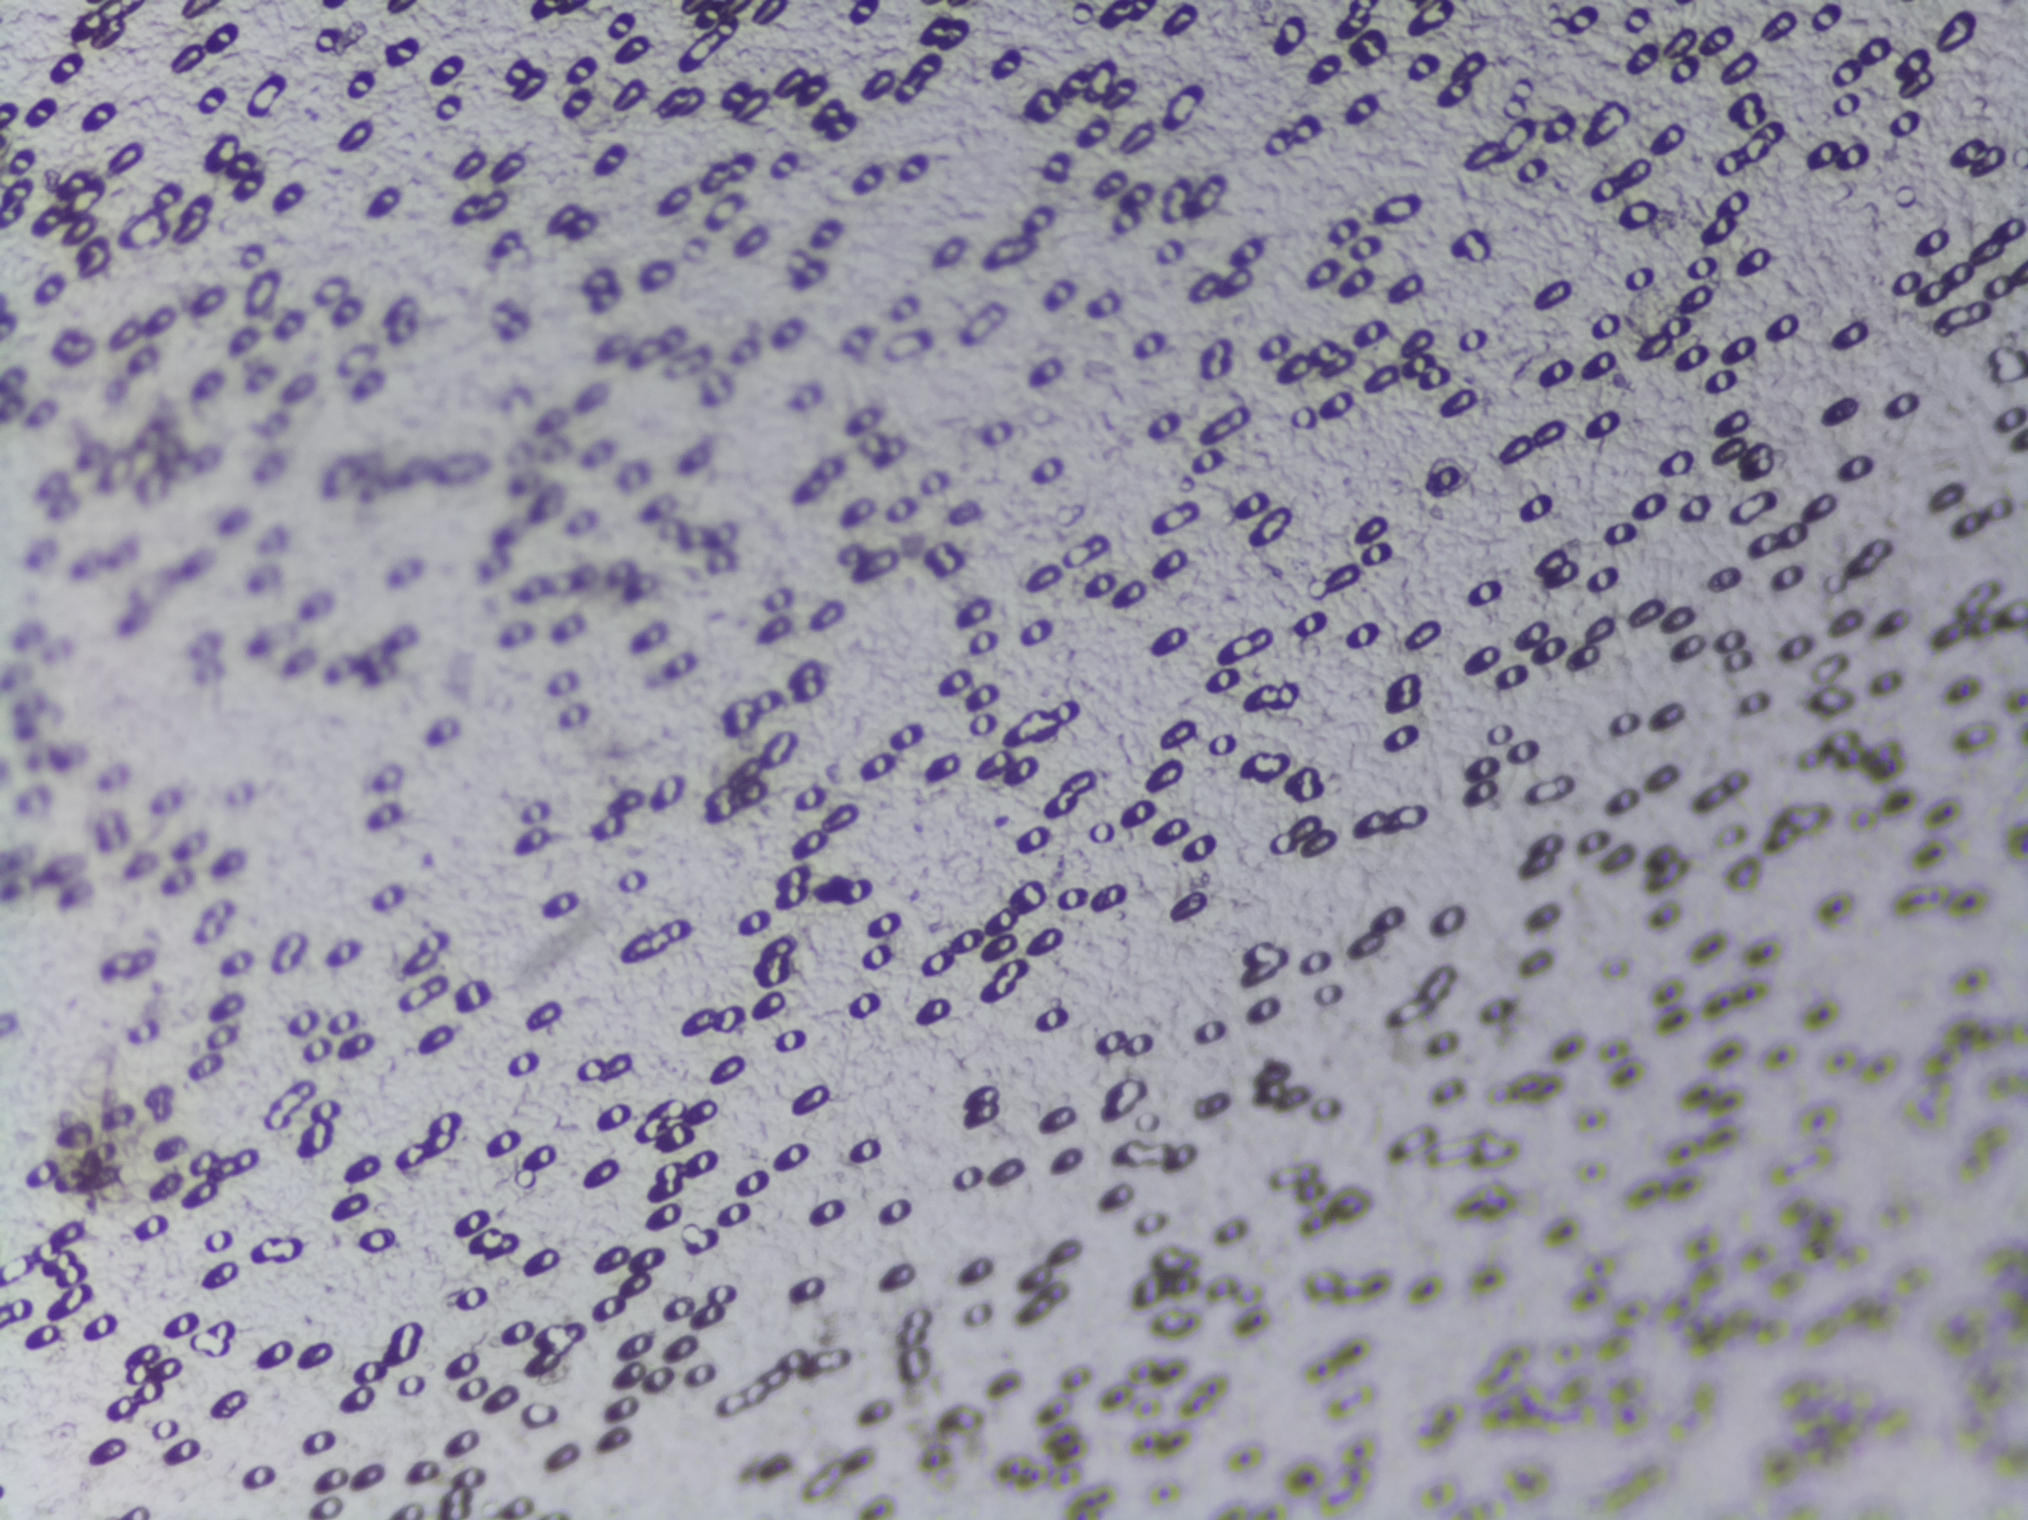
Microscope photograph (4× objective) of a membrane that a urine sample was filtered through. Field of view: about 1.5 mm wide and 1.1 mm high.
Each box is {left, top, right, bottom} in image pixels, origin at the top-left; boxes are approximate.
No Schistosoma egg is outlined in this image's expert annotation.